Urine filter membrane photographed through a 4× microscope objective. The image covers about 1.5 × 1.1 mm of the membrane.
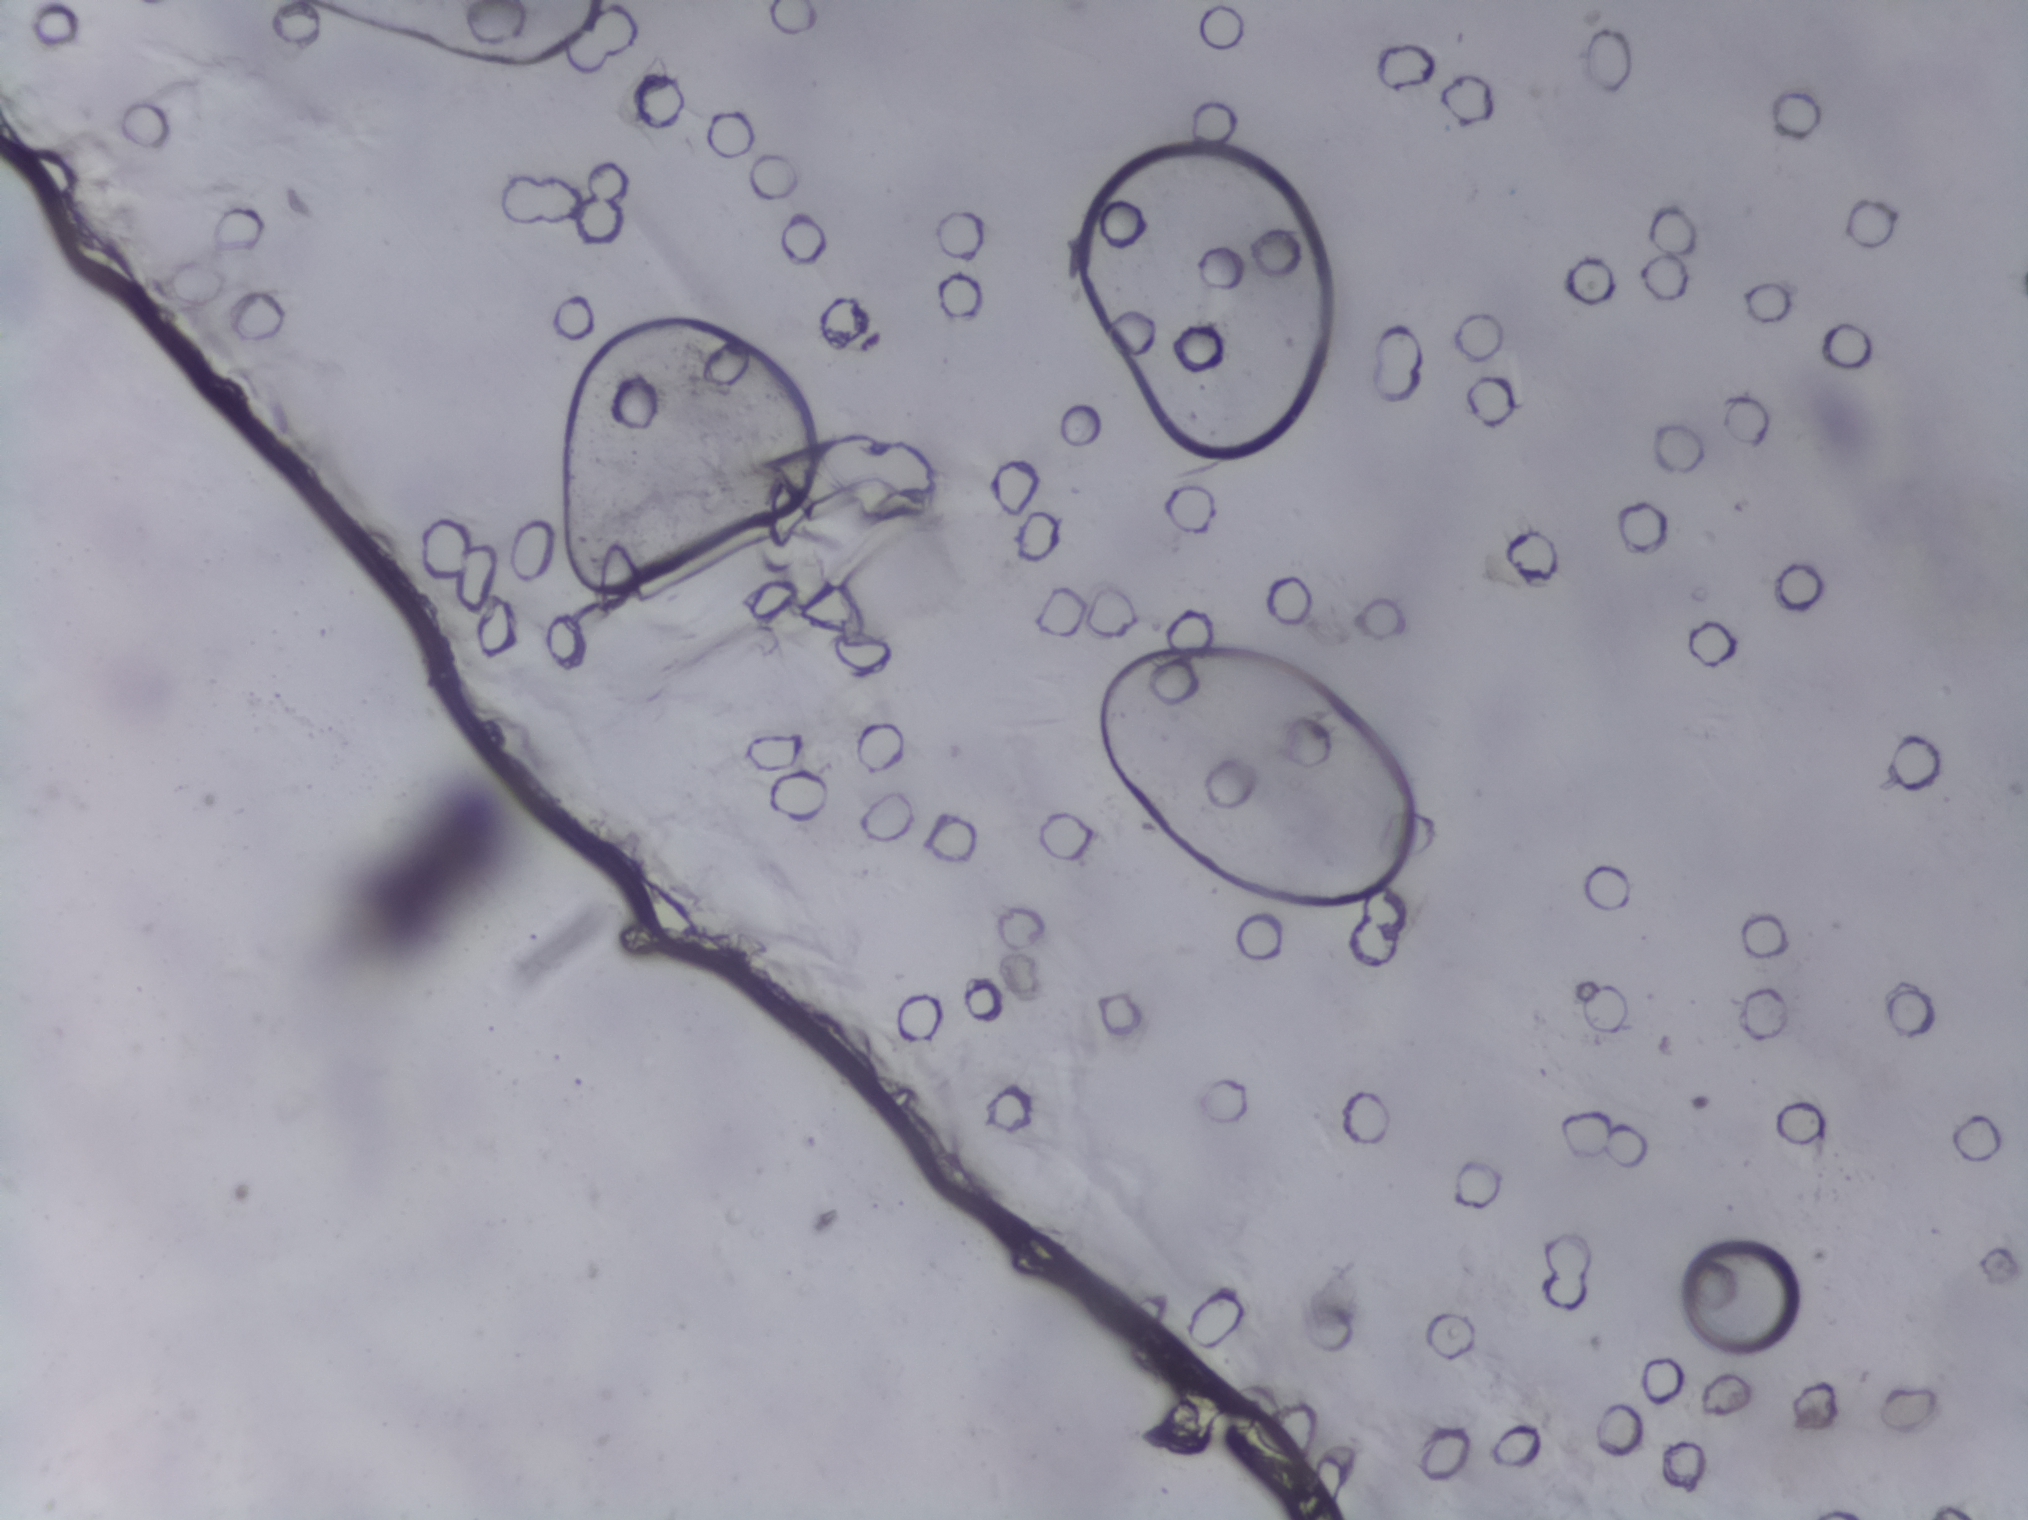
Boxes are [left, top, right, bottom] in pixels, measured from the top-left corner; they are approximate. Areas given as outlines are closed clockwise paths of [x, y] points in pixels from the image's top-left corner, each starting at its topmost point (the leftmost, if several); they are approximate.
The expert annotation marks no Schistosoma egg in this field of view.